One field of view of a urine filter membrane, 4× objective, 2028 × 1520 pixels.
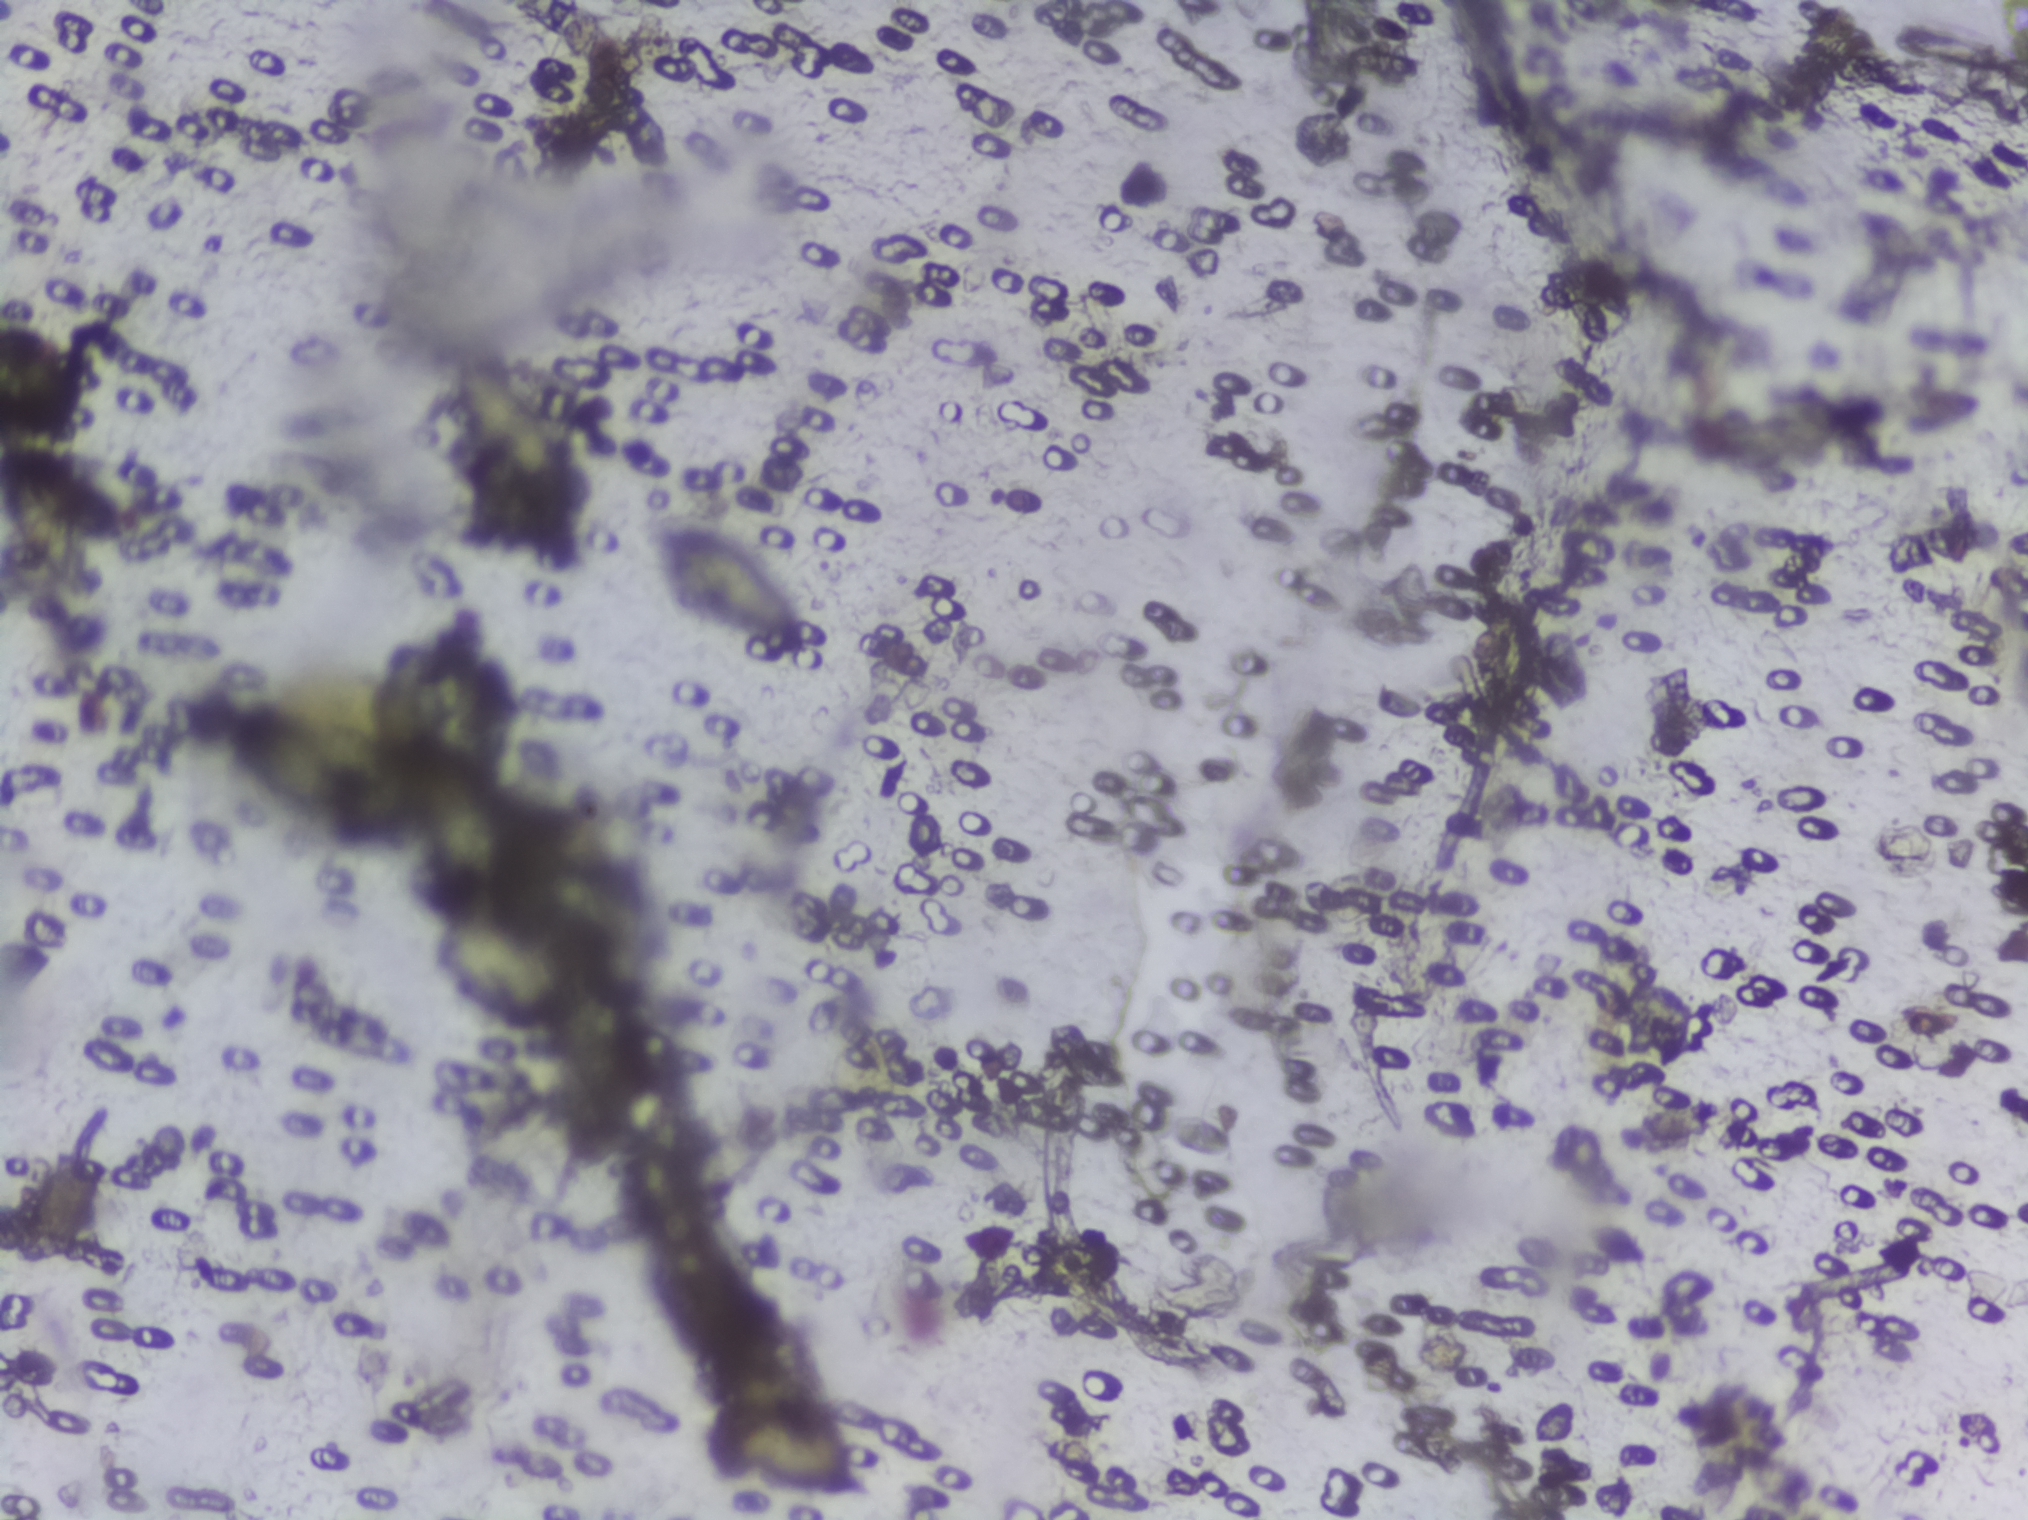
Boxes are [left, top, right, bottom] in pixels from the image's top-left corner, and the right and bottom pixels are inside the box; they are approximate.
{"schistosoma_egg_areas_xyxy_px": [[442, 349, 577, 516], [648, 523, 817, 656], [707, 1399, 867, 1499]]}
A single outlined area may contain several eggs.